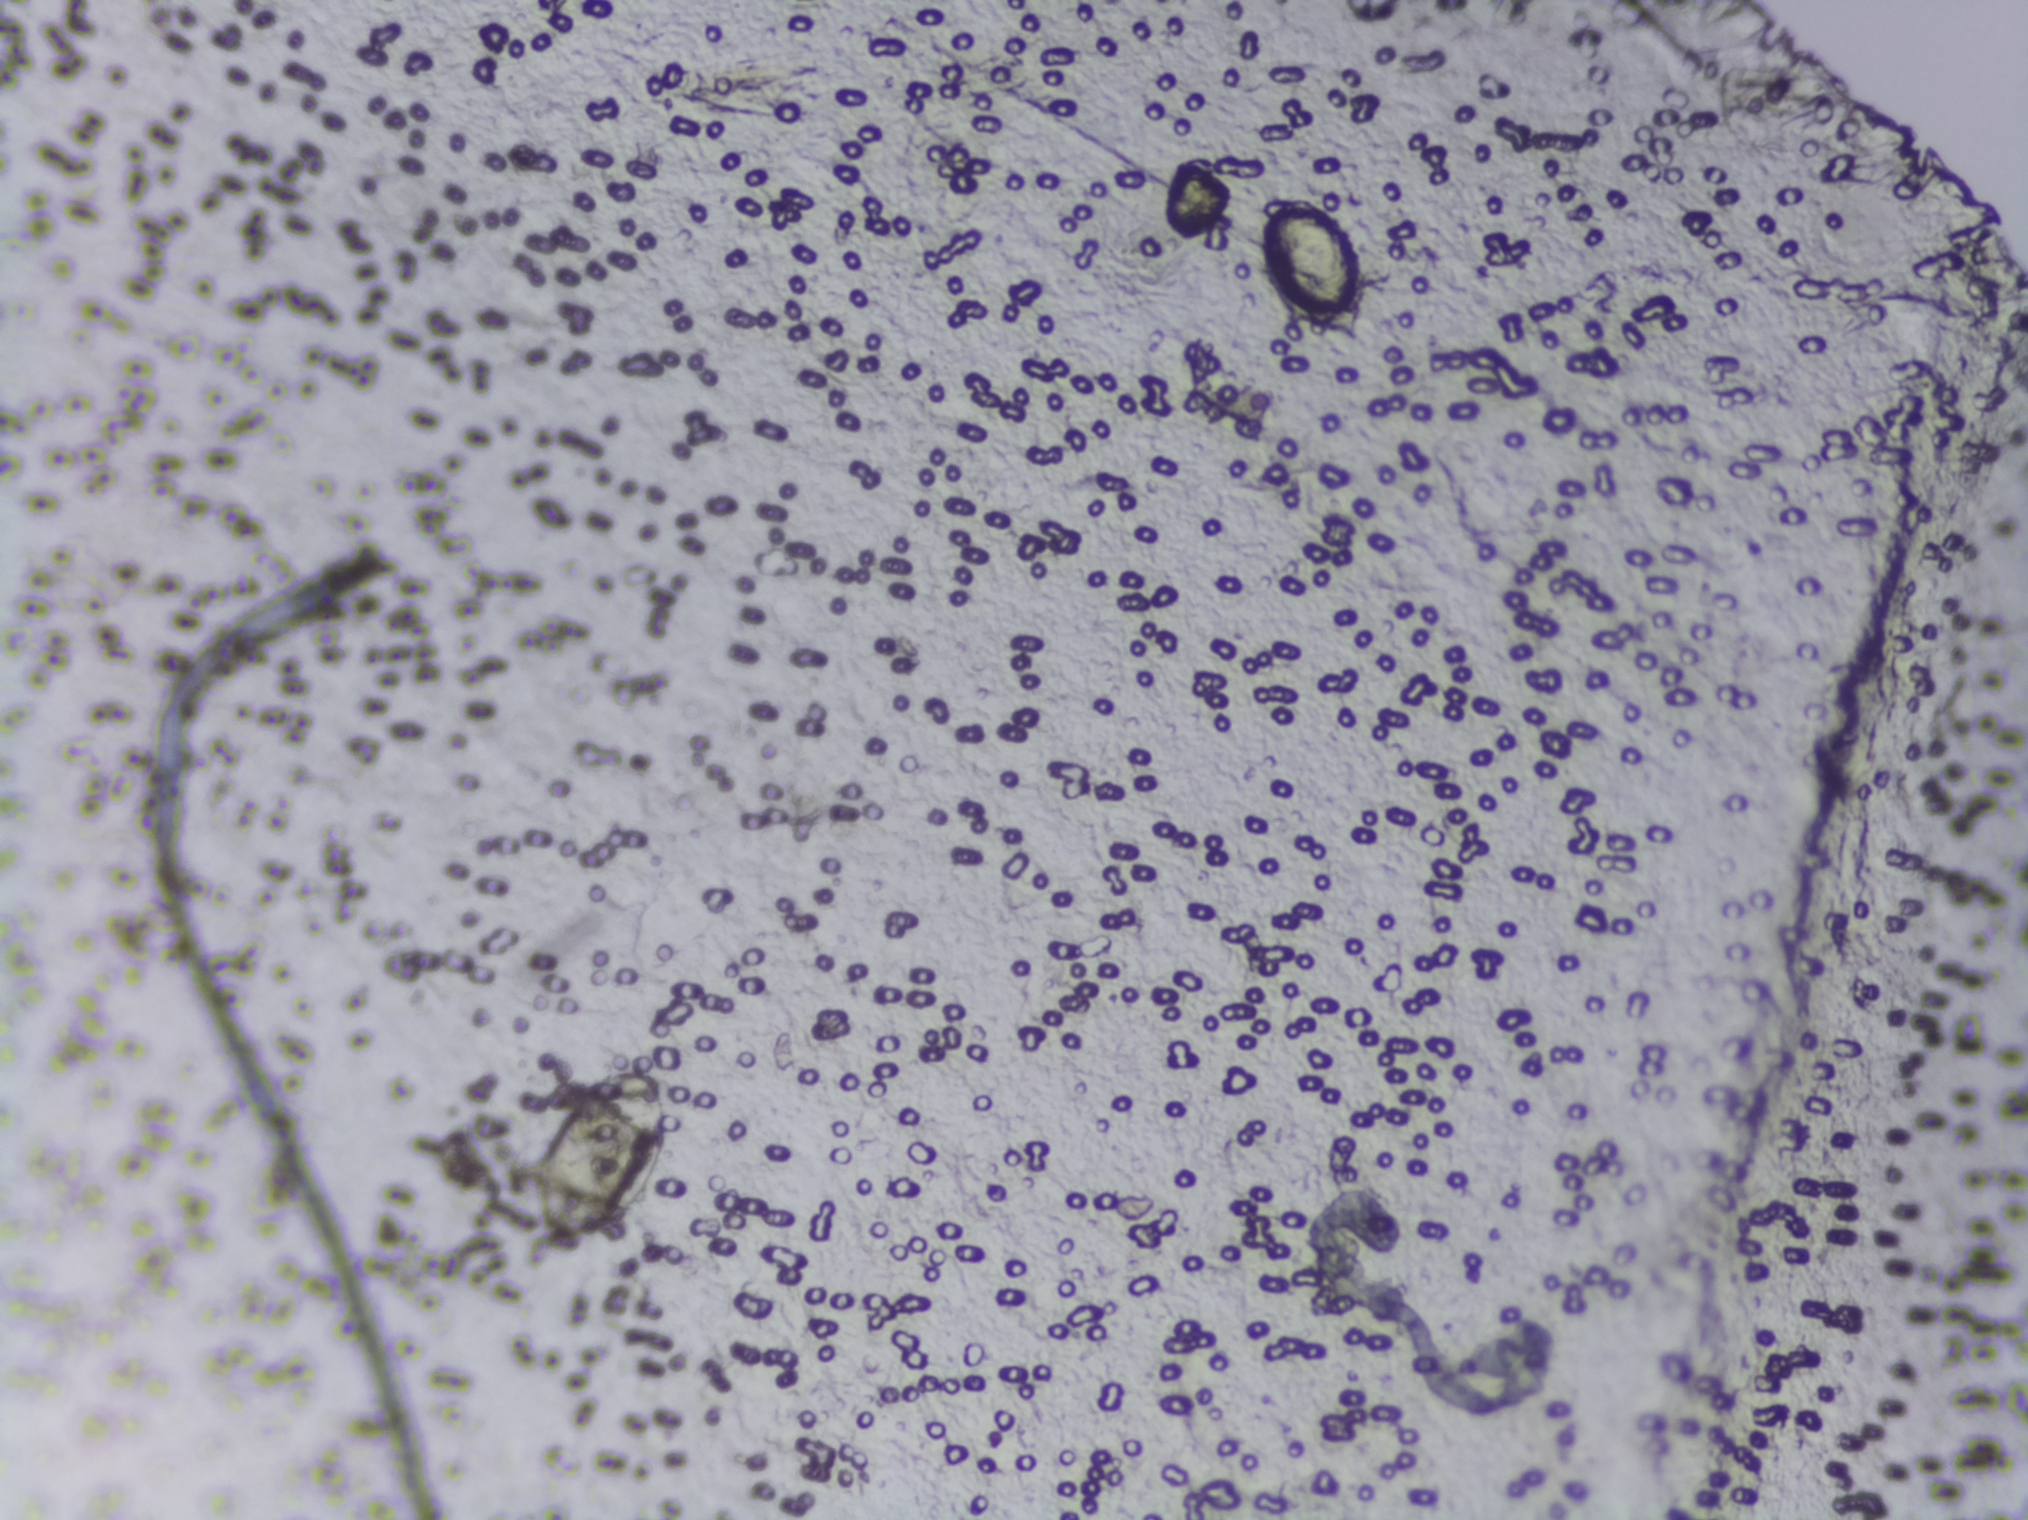
One field of view of a urine filter membrane, 4× objective, 2028 × 1520 pixels. Field of view: about 1.5 mm wide and 1.1 mm high.
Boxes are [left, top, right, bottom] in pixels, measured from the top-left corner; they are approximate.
Areas outlined as Schistosoma eggs, left to right:
1. [513, 1064, 669, 1243]
2. [1261, 200, 1361, 338]
A single outlined area may contain several eggs. A marked egg may occasionally be S. mansoni rather than S. haematobium.